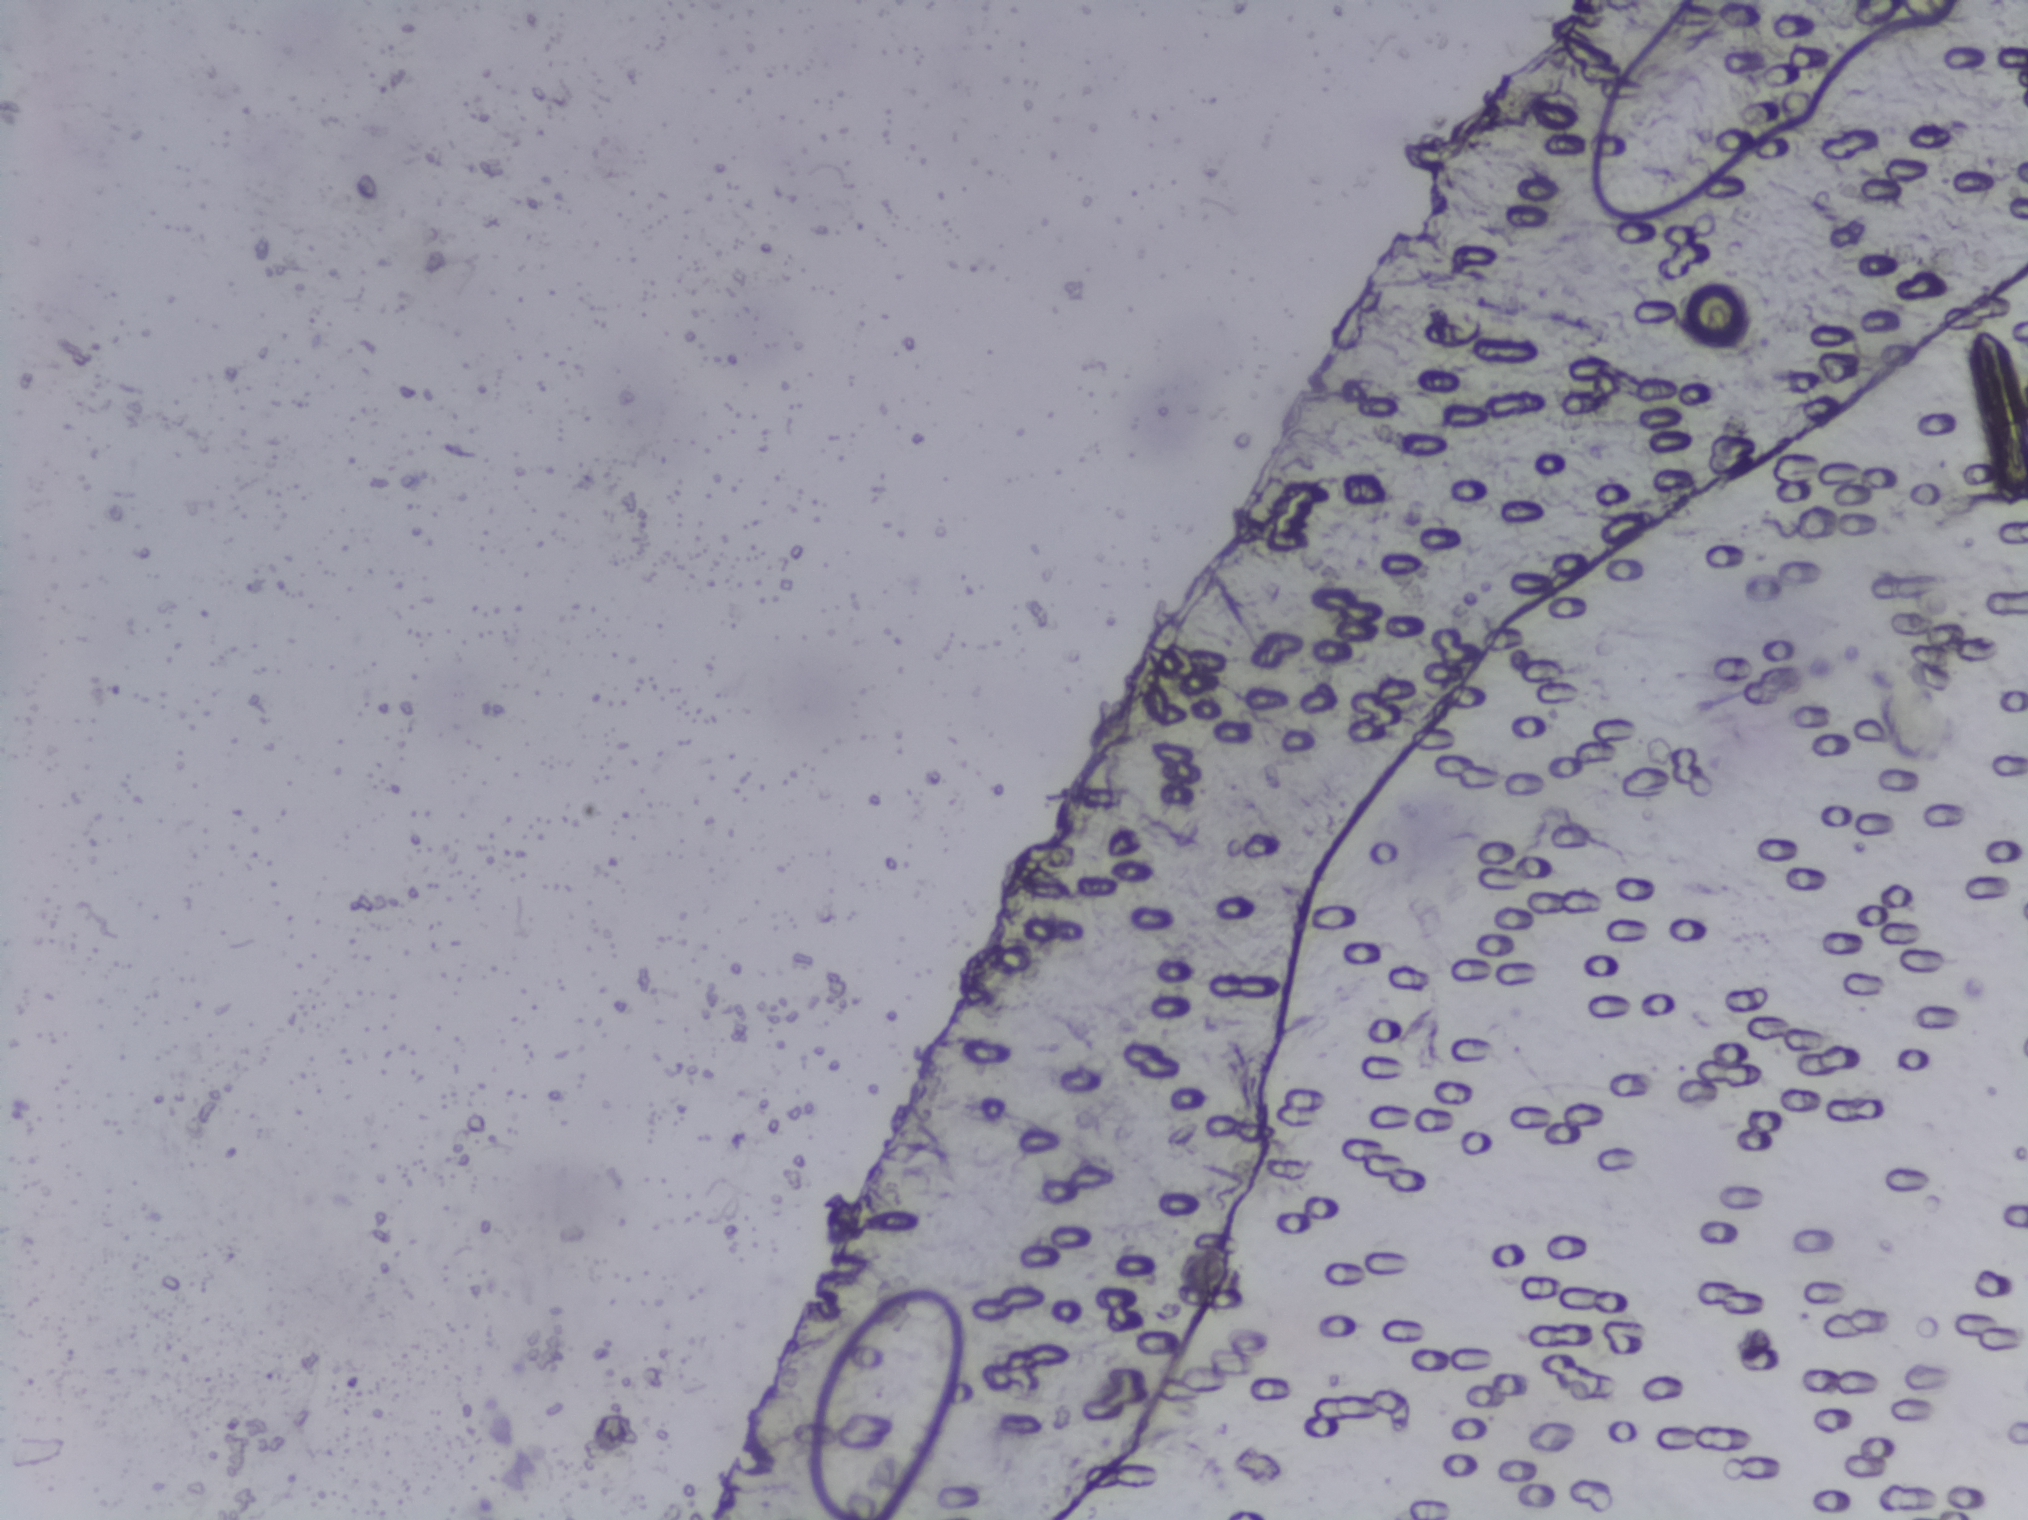
Photomicrograph of a urine filtration membrane, 4× objective.
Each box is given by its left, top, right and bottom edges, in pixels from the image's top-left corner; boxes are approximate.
Schistosoma eggs: none outlined.